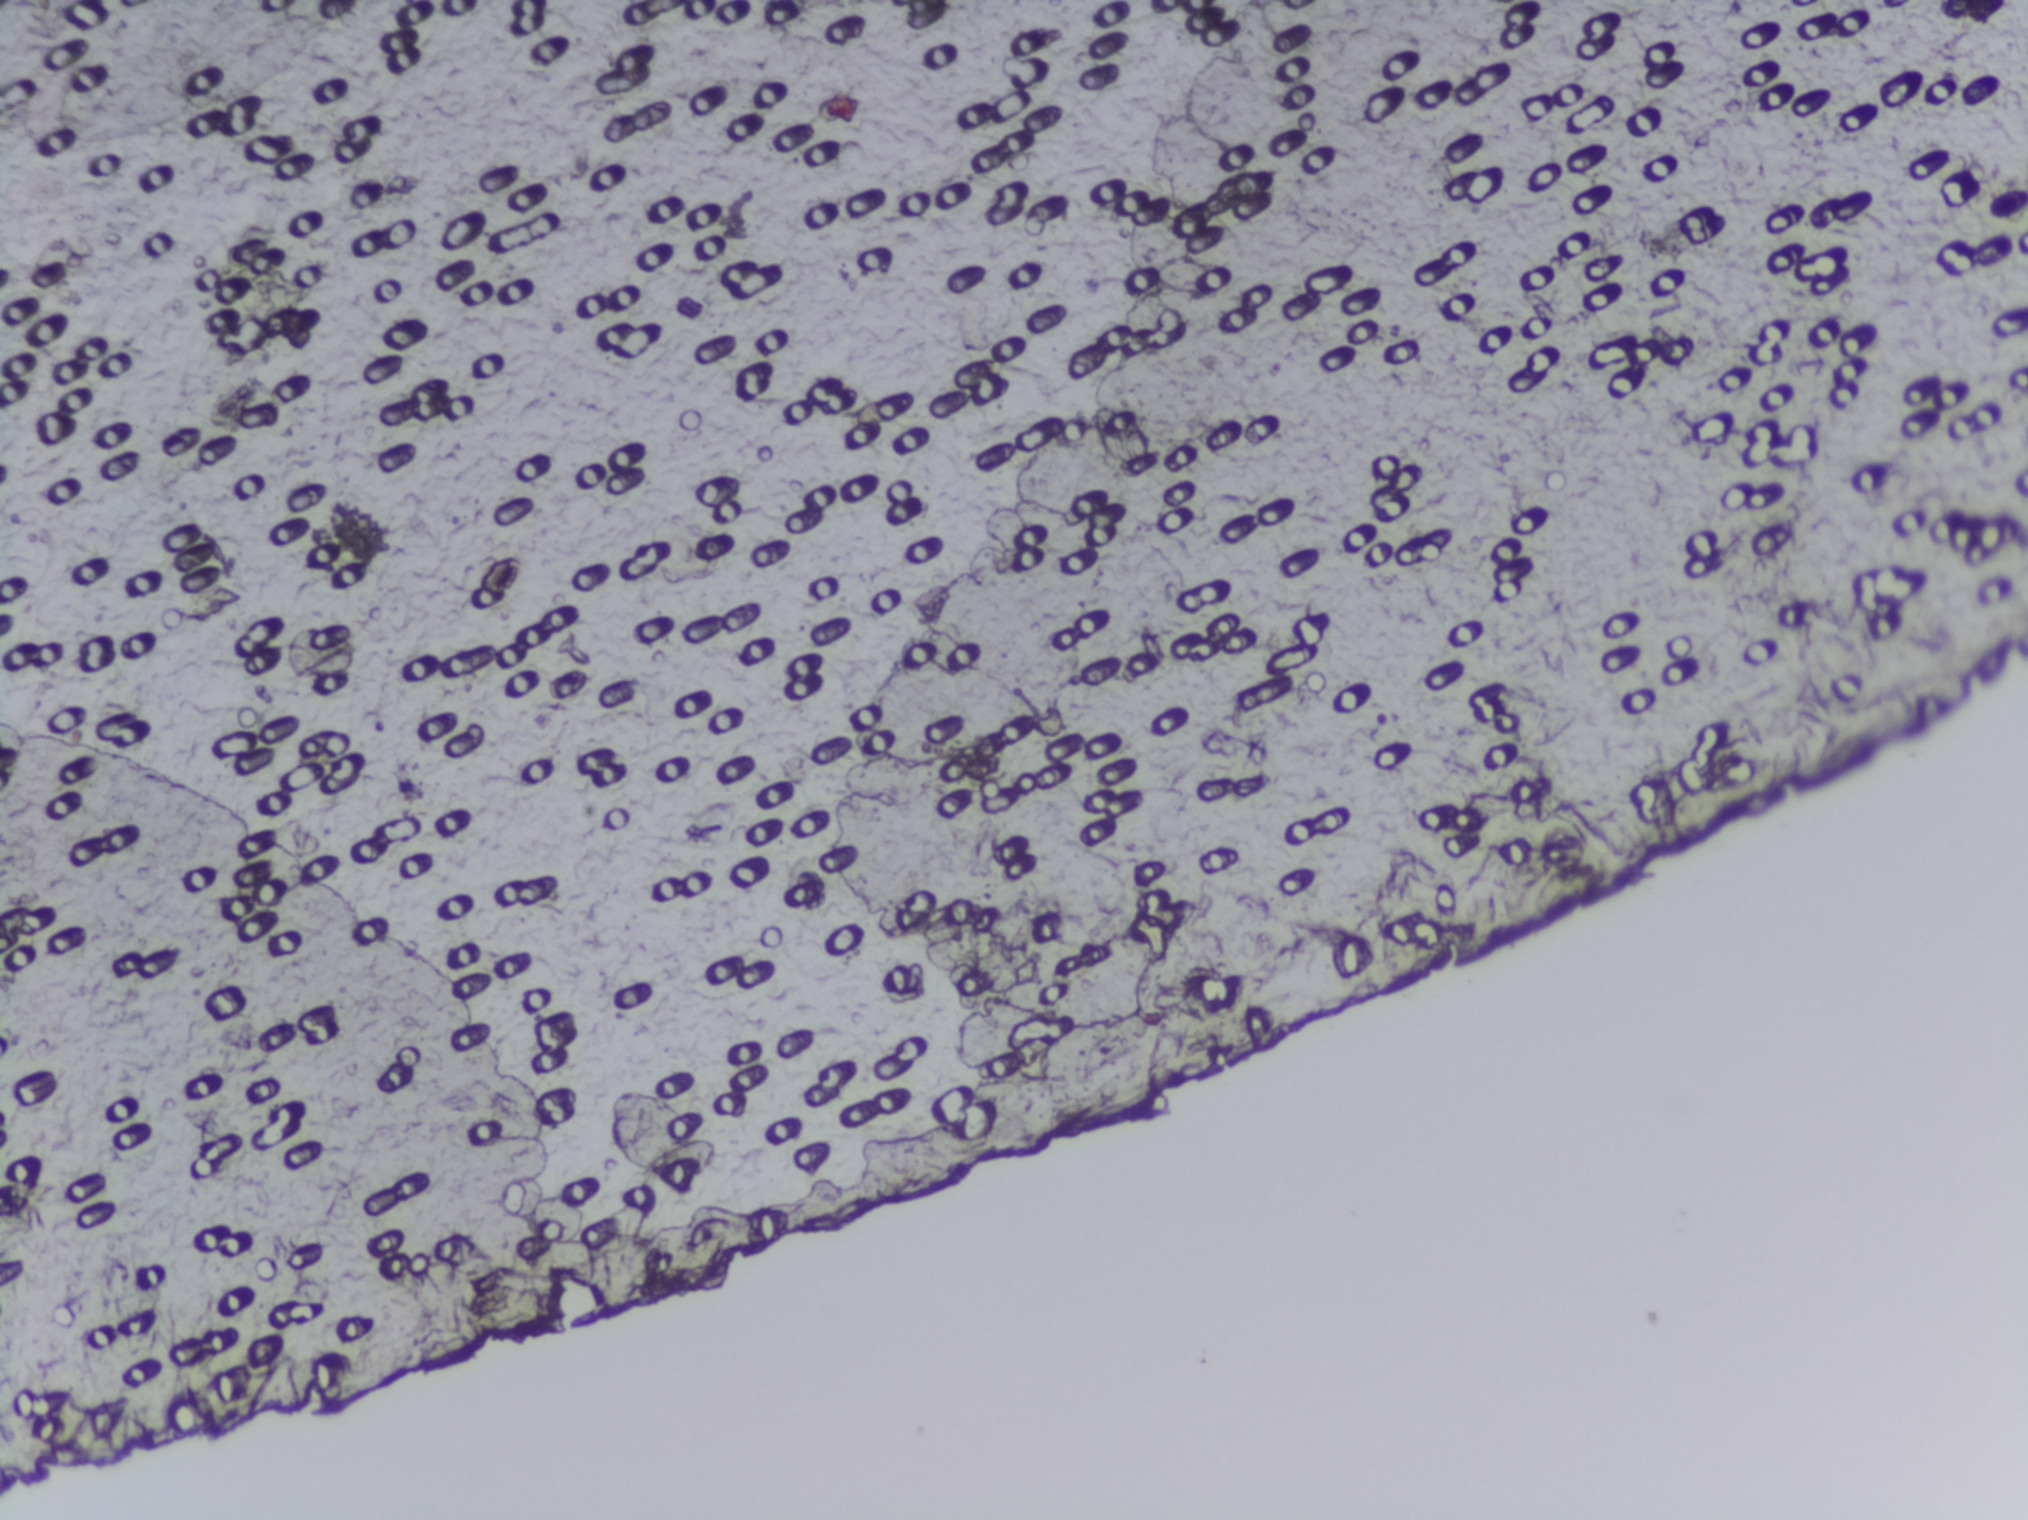
Urine filtration membrane under a 4× objective, photographed by an automated digital microscope. Field of view: about 1.5 mm wide and 1.1 mm high.
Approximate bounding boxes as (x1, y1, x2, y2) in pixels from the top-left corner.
No area of this image was outlined as a Schistosoma egg.